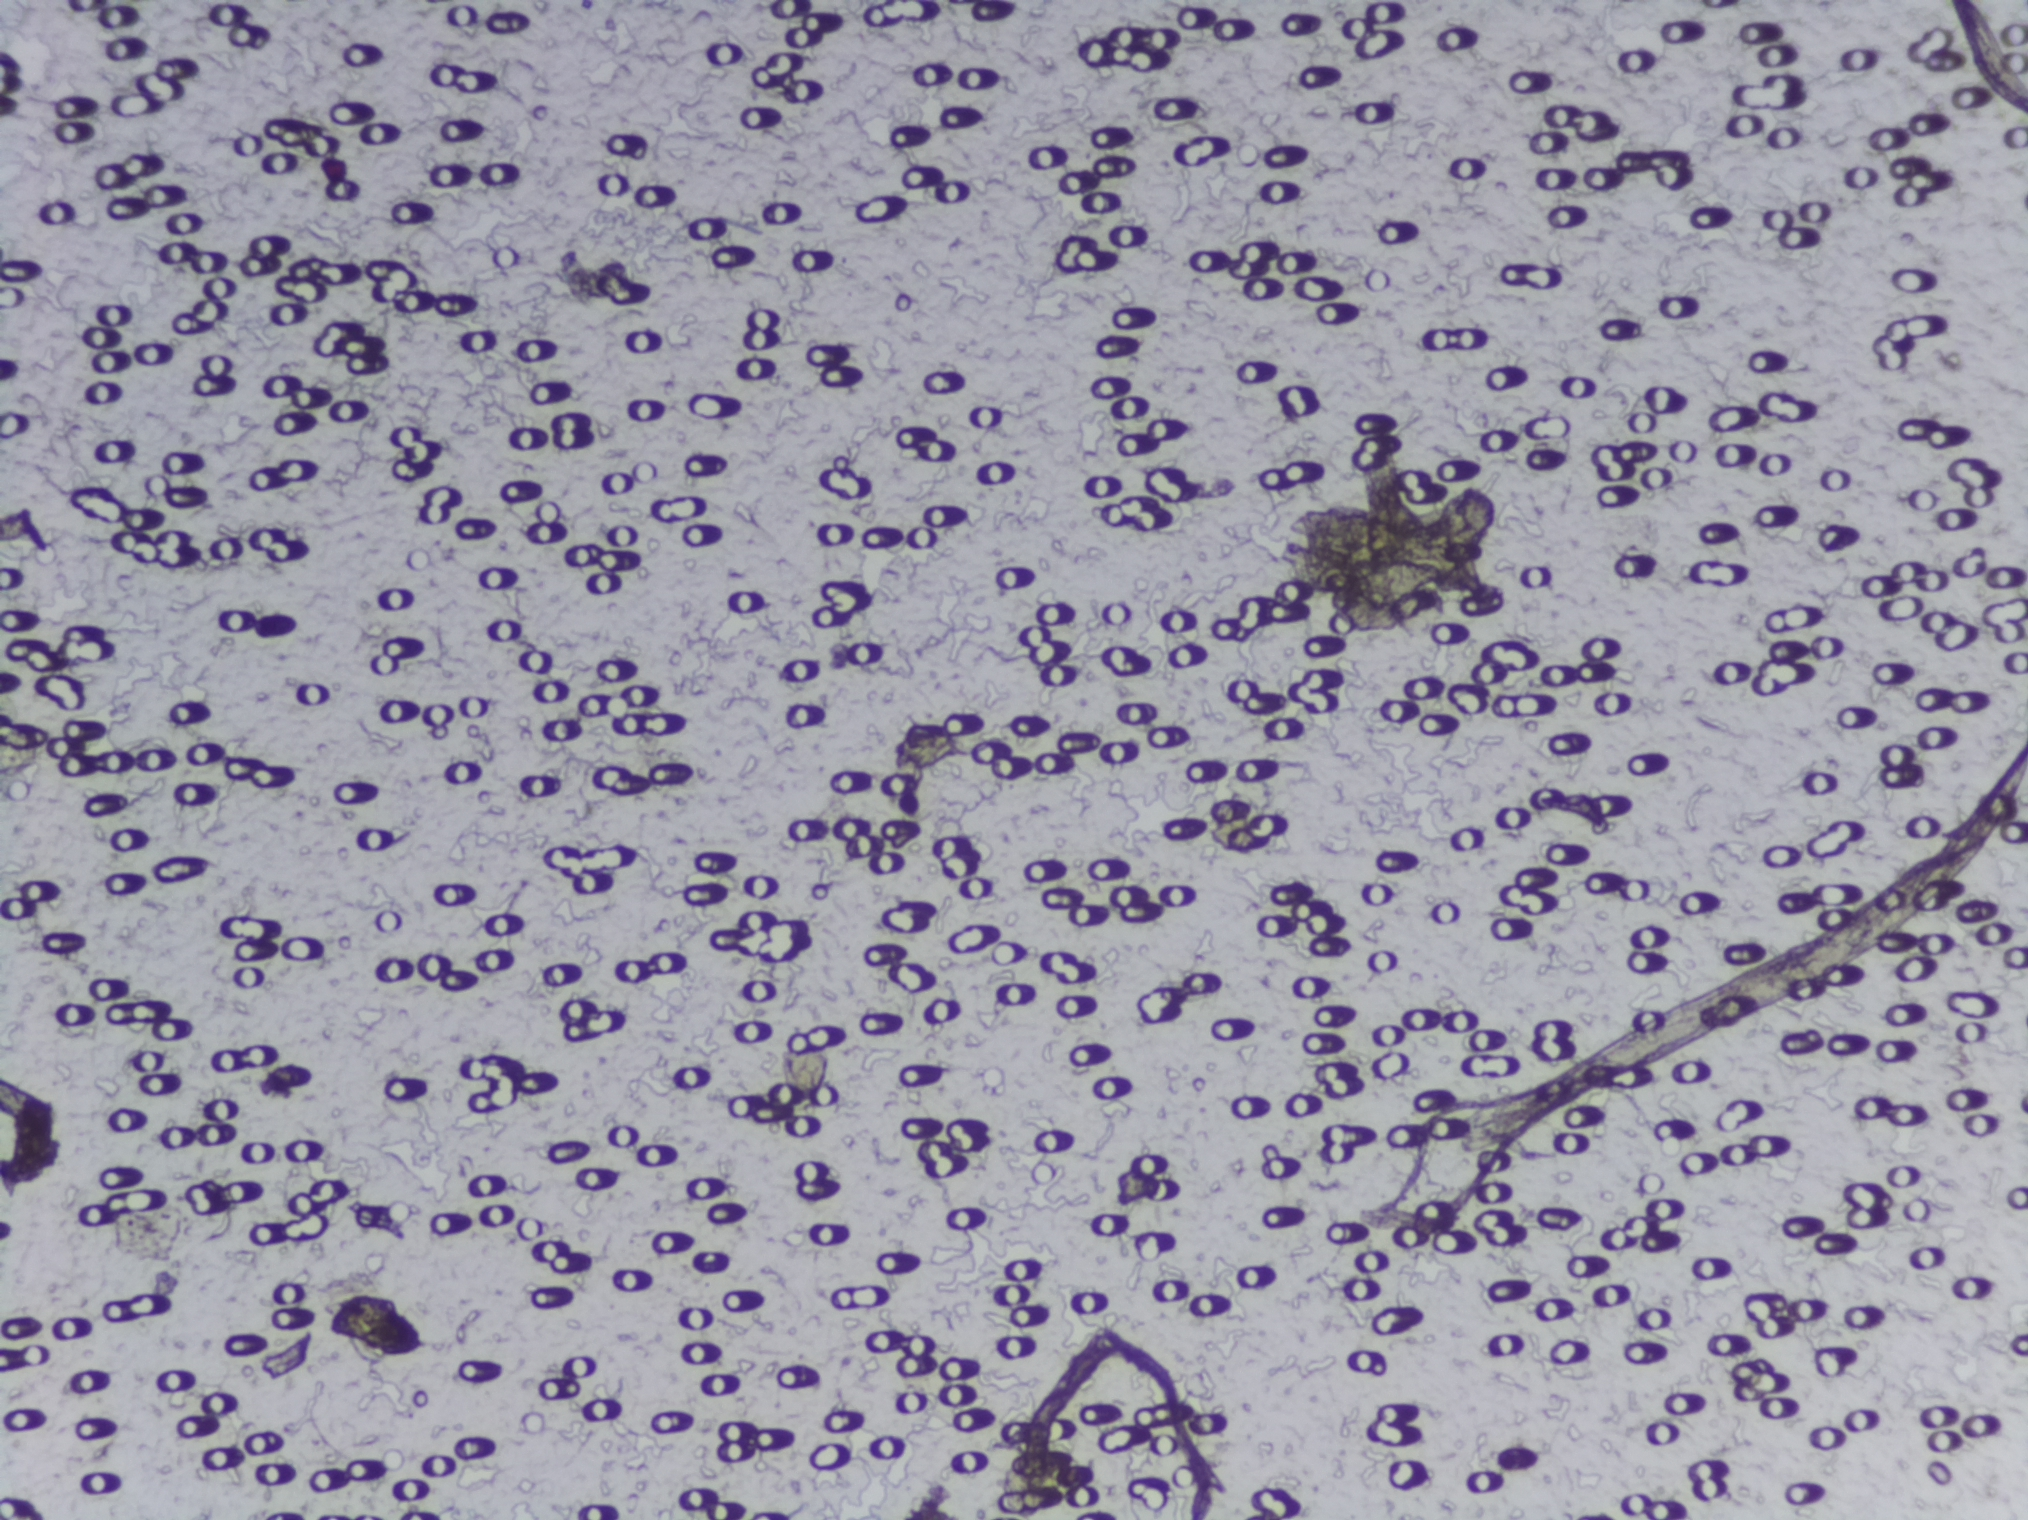
Photomicrograph of a urine filtration membrane, 4× objective.
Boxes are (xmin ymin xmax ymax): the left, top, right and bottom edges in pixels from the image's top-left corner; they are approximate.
The expert annotation outlines no Schistosoma egg in this image.